Photomicrograph of a urine filtration membrane, 4× objective.
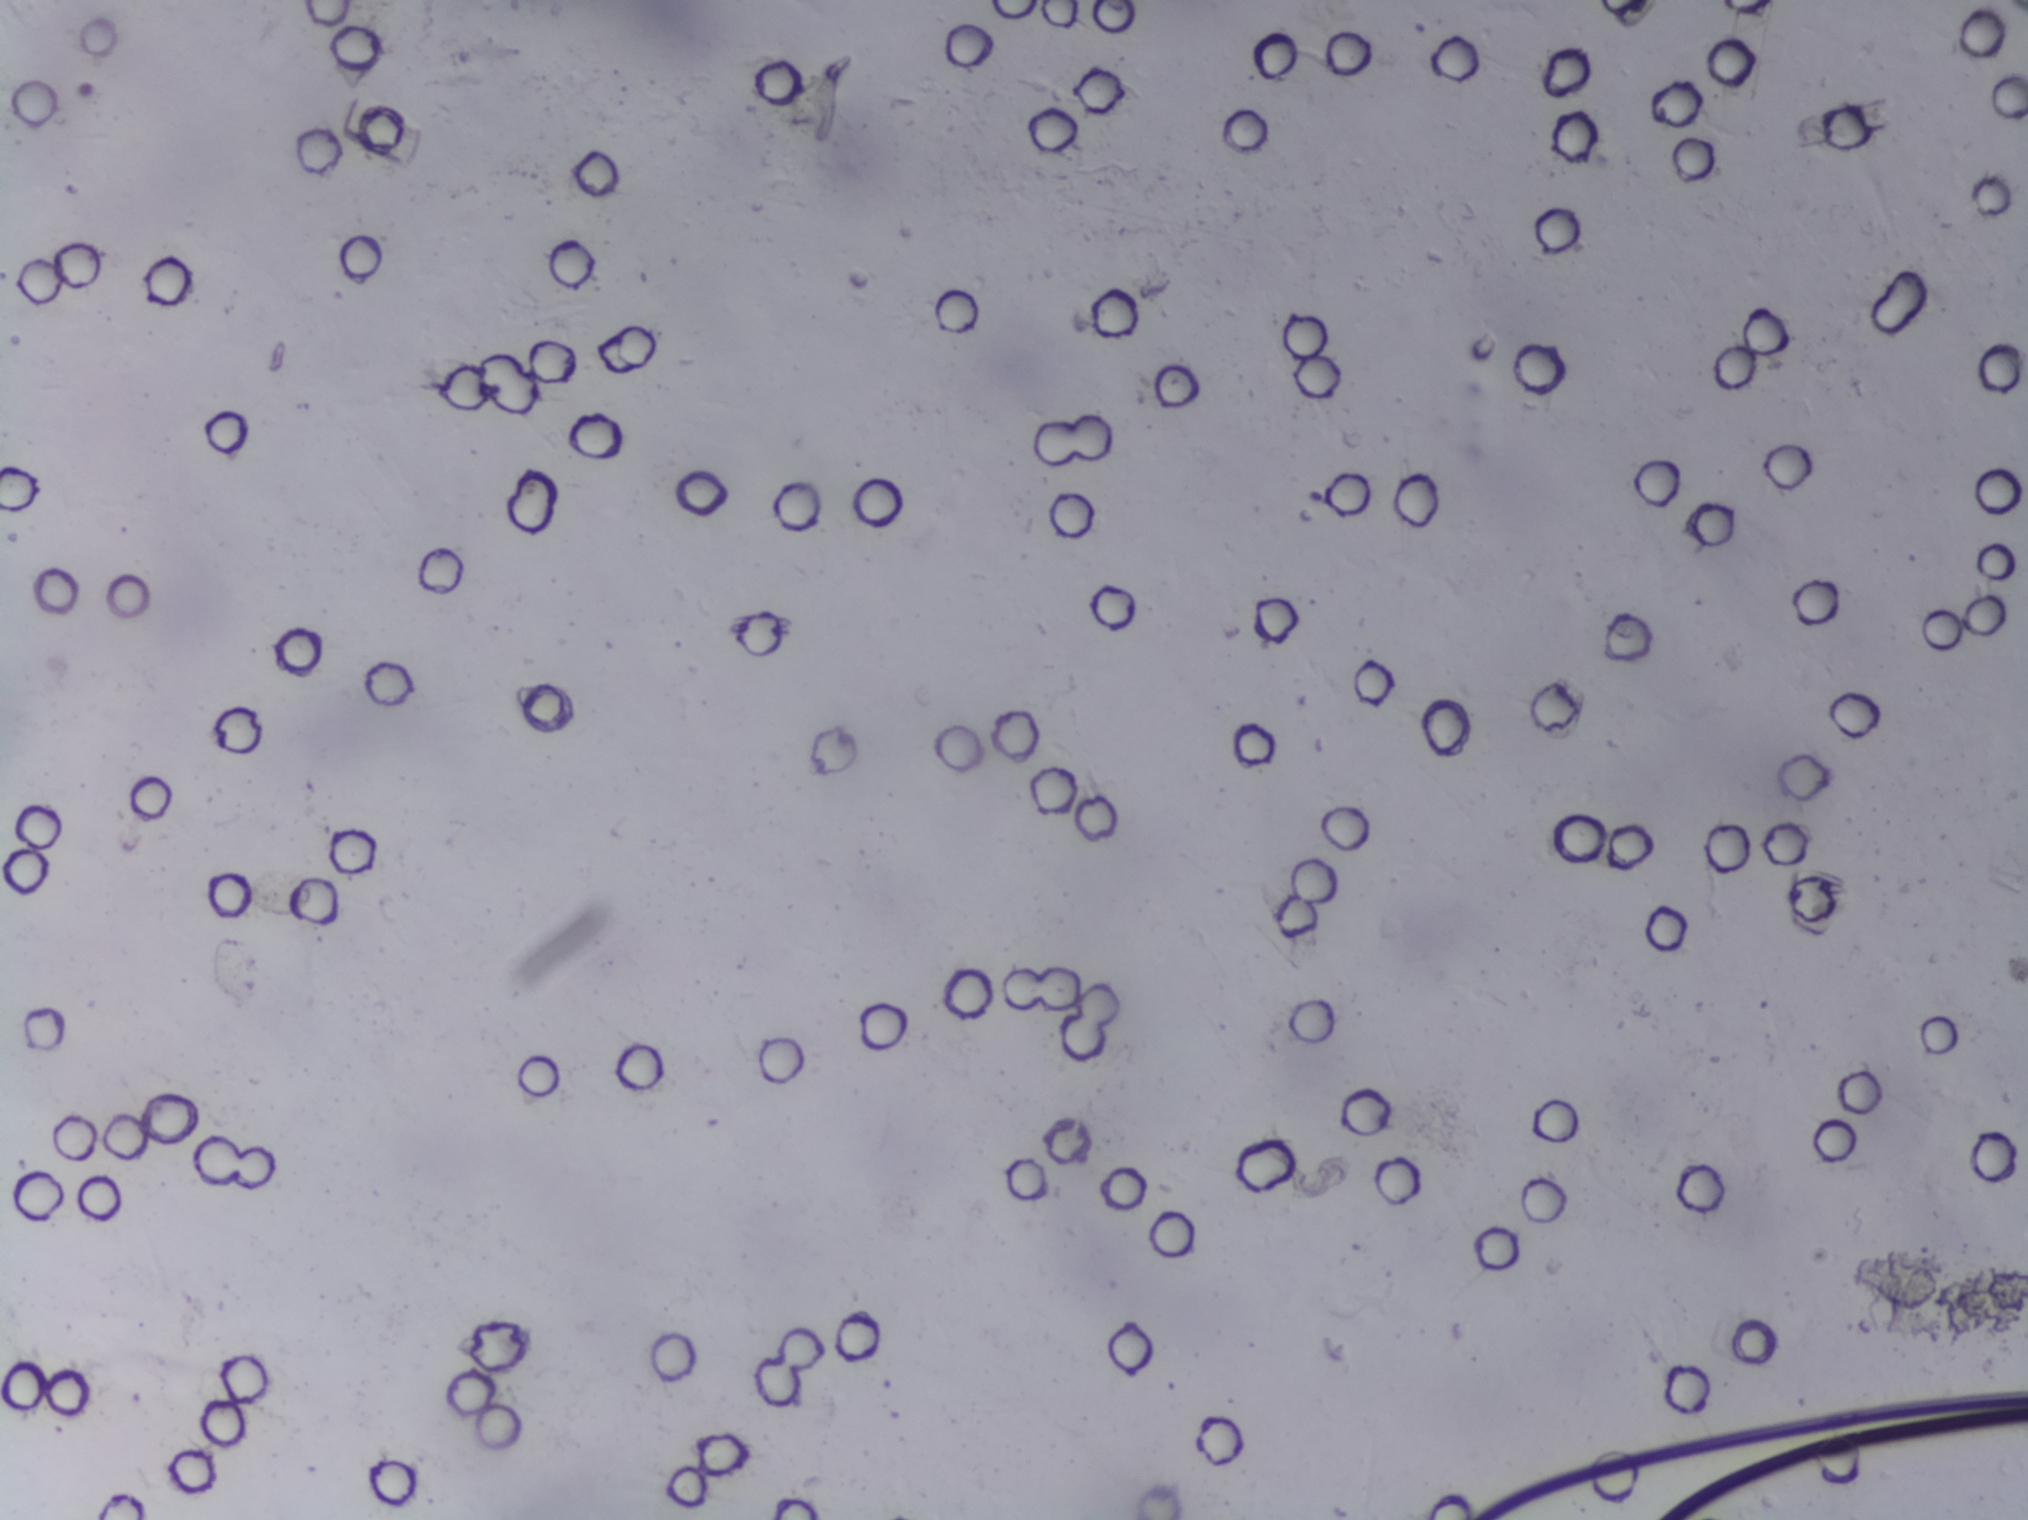
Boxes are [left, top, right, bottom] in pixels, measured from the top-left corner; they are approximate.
The expert annotation marks no Schistosoma egg in this field of view.